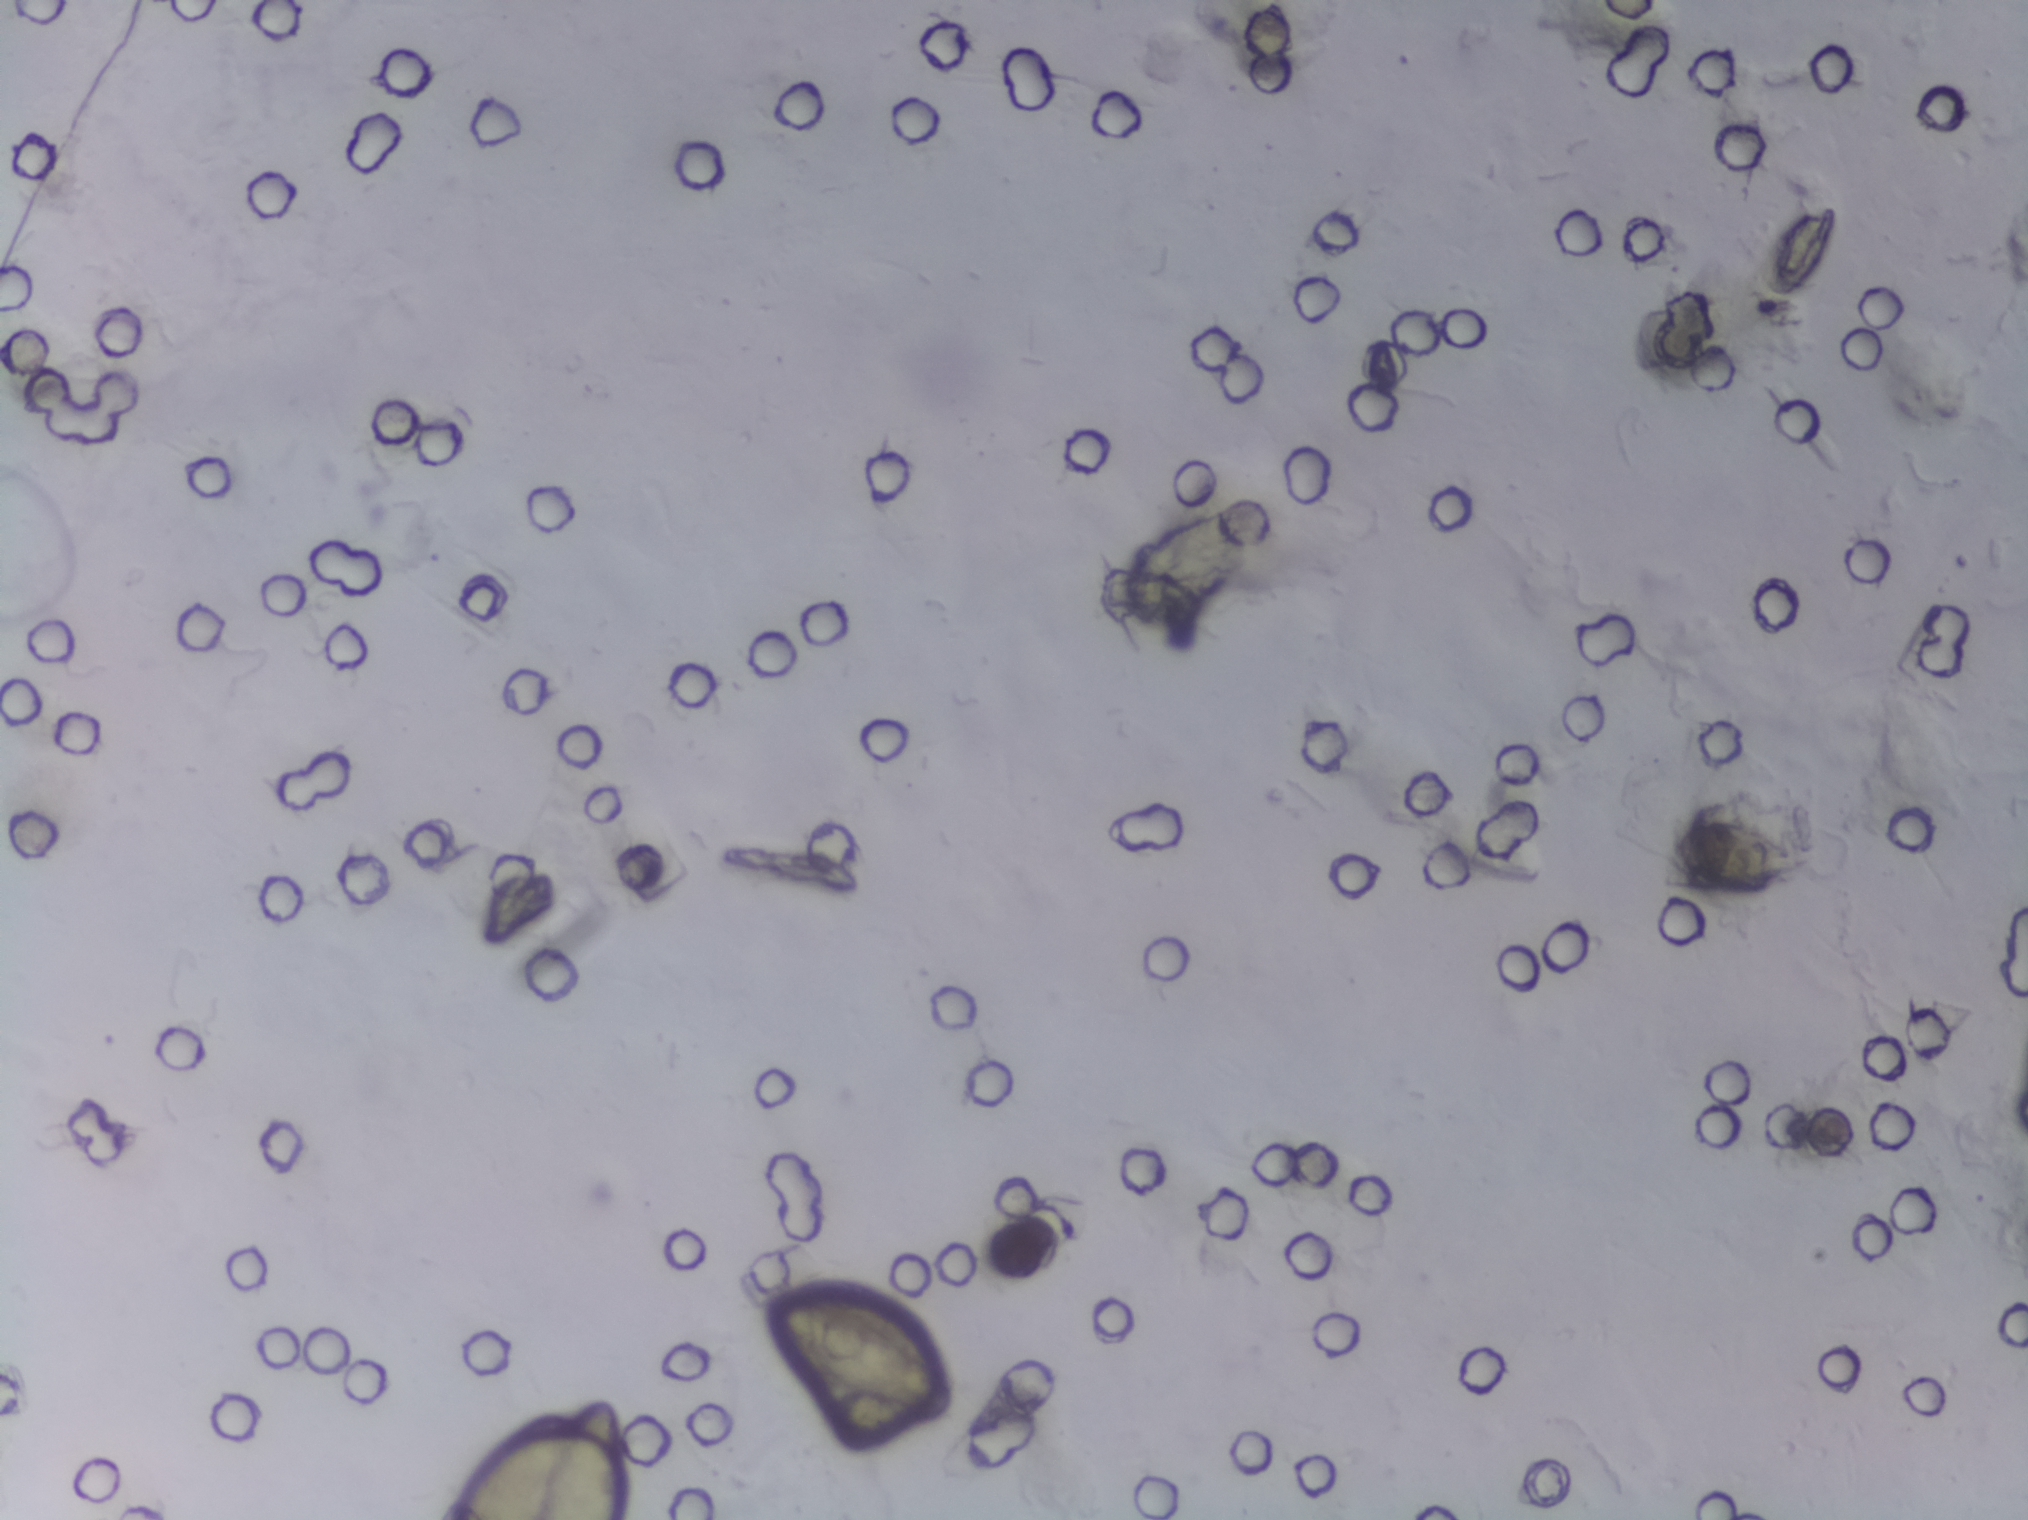
Urine filtration membrane under a 4× objective, photographed by an automated digital microscope.
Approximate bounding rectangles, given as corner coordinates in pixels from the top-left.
Areas outlined as Schistosoma eggs, left to right:
1. (x1=441, y1=1399, x2=629, y2=1519) (reaching the bottom edge of the frame)
2. (x1=765, y1=1286, x2=958, y2=1423)
About 1.0% of the image's pixels are marked (the marked pixels themselves, not the boxes around them). Eggs that touch can end up inside the same outlined area. Any one outlined egg may, rarely, be S. mansoni rather than S. haematobium.